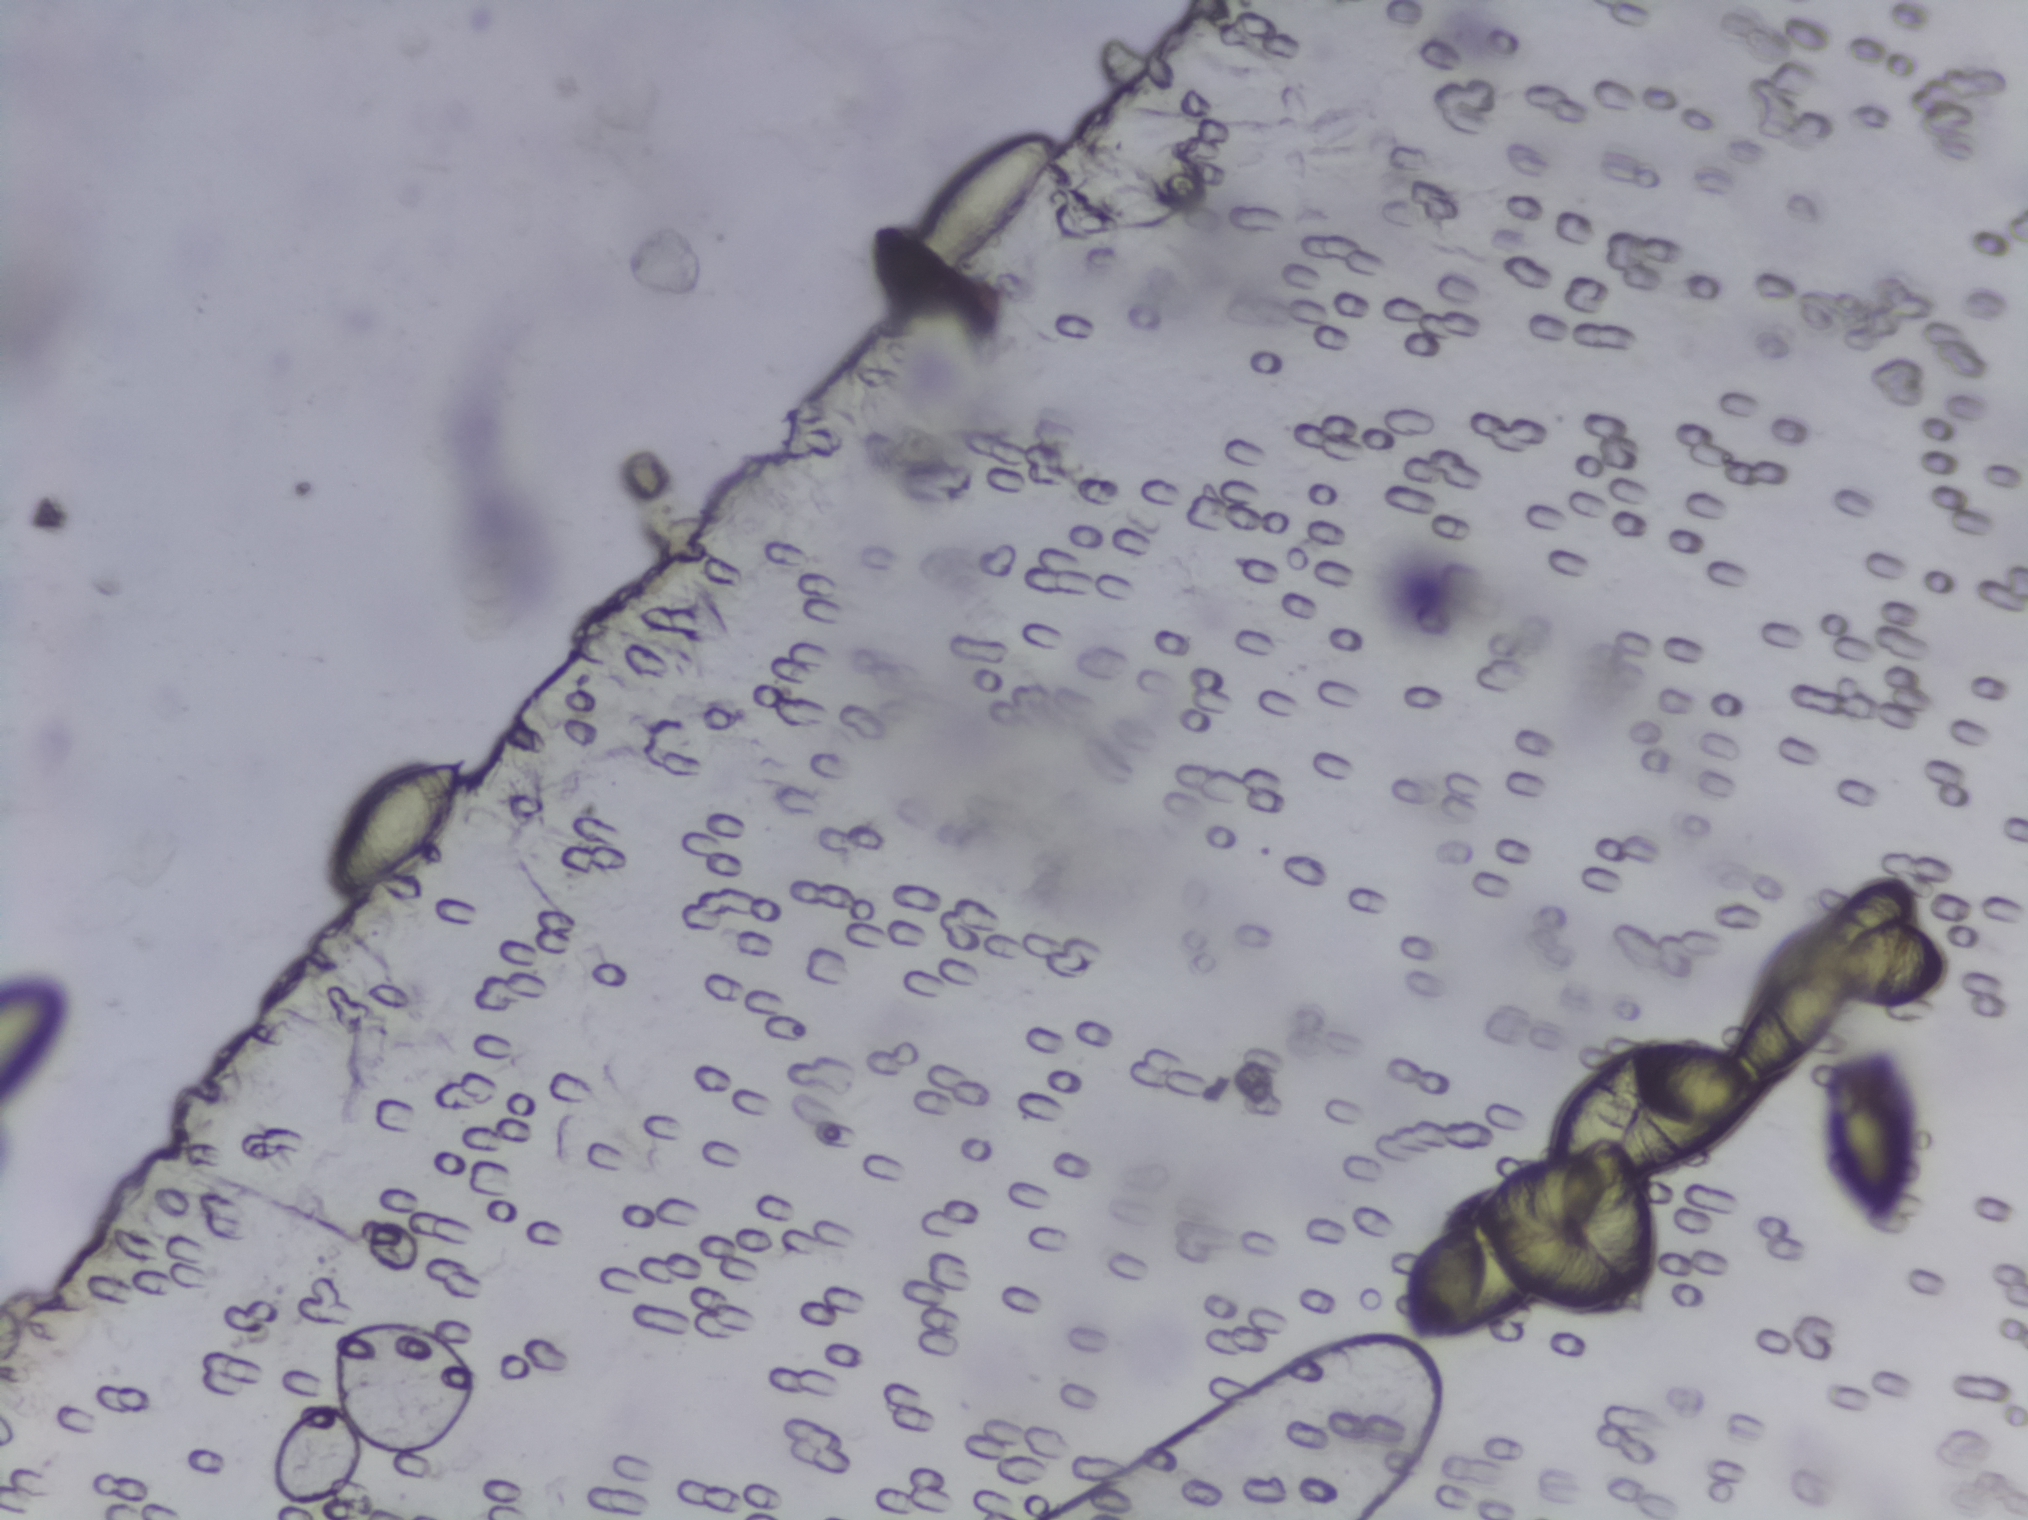
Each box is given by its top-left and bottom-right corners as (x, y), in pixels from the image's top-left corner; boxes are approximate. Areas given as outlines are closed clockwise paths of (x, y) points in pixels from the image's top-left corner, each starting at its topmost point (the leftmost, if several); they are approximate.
Schistosoma egg areas, outlined: box top-left (0, 959), bottom-right (71, 1122) (reaching the left edge of the frame); box top-left (322, 743), bottom-right (474, 904); box top-left (909, 134), bottom-right (1054, 283); outline (1897, 880), (1912, 890), (1914, 918), (1946, 948), (1944, 986), (1906, 1004), (1855, 1004), (1823, 1050), (1765, 1086), (1769, 1118), (1761, 1128), (1734, 1132), (1681, 1165), (1642, 1175), (1659, 1216), (1658, 1271), (1644, 1315), (1624, 1302), (1601, 1312), (1566, 1312), (1529, 1301), (1490, 1327), (1434, 1341), (1416, 1336), (1403, 1267), (1430, 1236), (1469, 1222), (1466, 1210), (1489, 1180), (1516, 1161), (1541, 1156), (1547, 1115), (1559, 1092), (1595, 1060), (1638, 1036), (1720, 1049), (1728, 1024), (1744, 1010), (1772, 938), (1849, 892) (a cluster of eggs); box top-left (1821, 1046), bottom-right (1916, 1231). Eggs that touch can end up inside the same outlined area. A marked egg may occasionally be S. mansoni rather than S. haematobium.
Microscope photograph (4× objective) of a membrane that a urine sample was filtered through. Field of view: about 1.5 mm wide and 1.1 mm high.